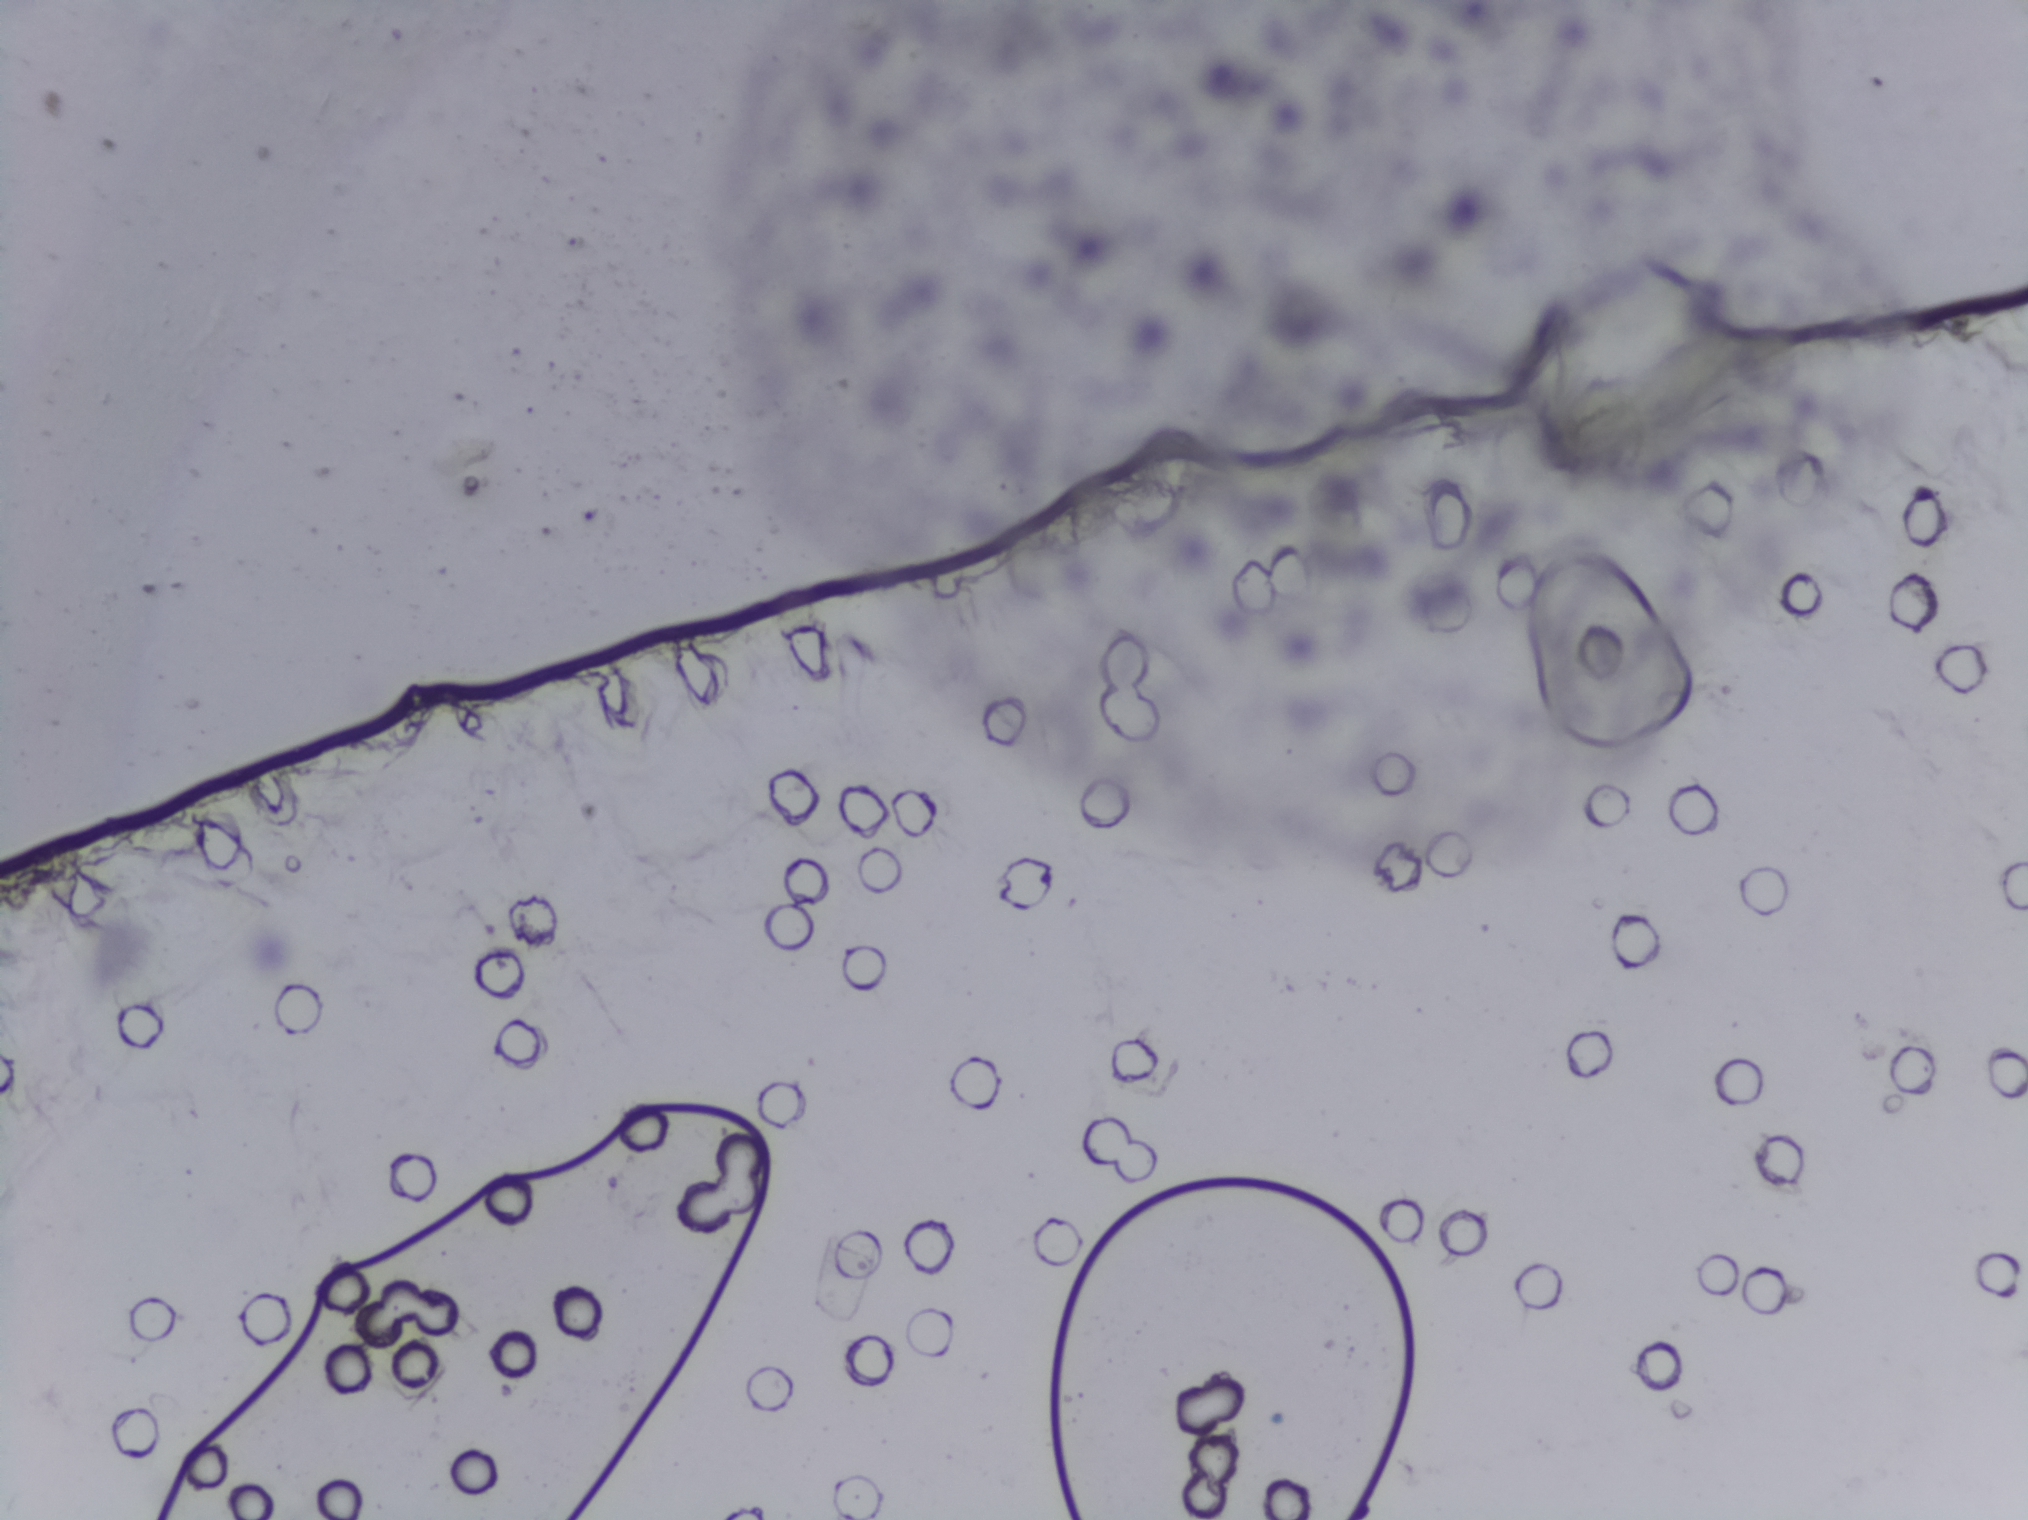
Urine filtration membrane under a 4× objective, photographed by an automated digital microscope.
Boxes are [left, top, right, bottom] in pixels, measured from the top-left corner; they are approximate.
Schistosoma eggs: none outlined.